Microscope photograph (4× objective) of a membrane that a urine sample was filtered through. The image covers about 1.5 × 1.1 mm of the membrane.
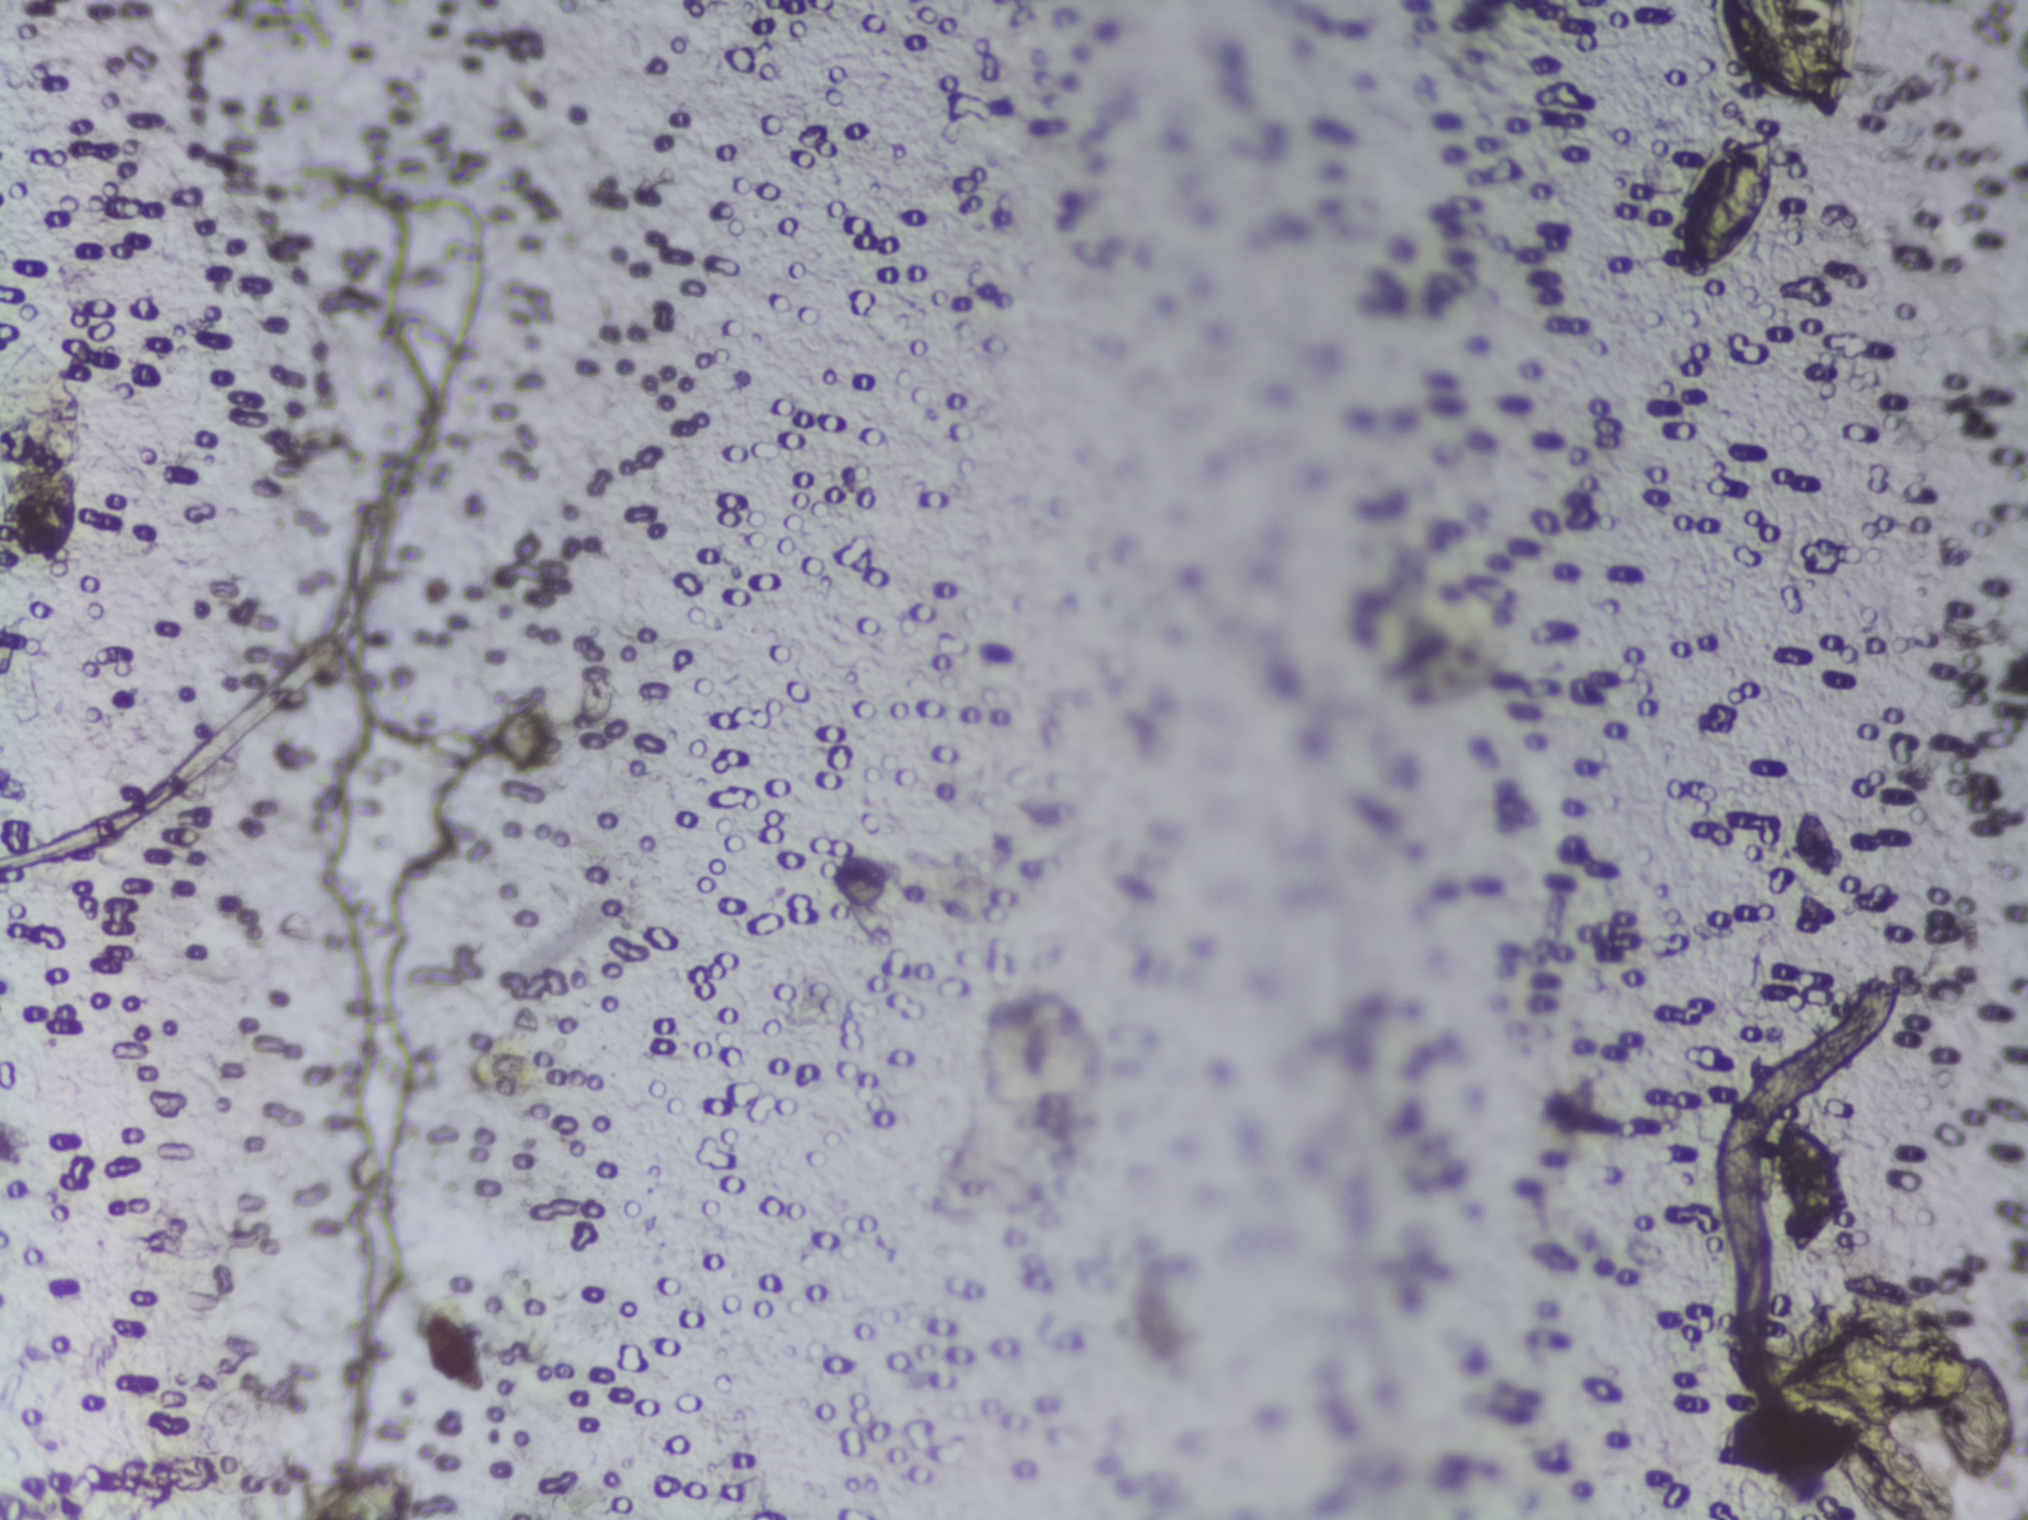
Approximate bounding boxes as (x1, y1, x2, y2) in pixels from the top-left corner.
The expert annotation outlines Schistosoma eggs at (296, 1462, 420, 1519) (reaching the bottom edge of the frame); (1673, 129, 1775, 286); (1707, 0, 1866, 120) (reaching the top edge of the frame); (1774, 1118, 1844, 1222); (1835, 1422, 1960, 1519) (reaching the bottom edge of the frame); (1931, 1350, 2015, 1484) (left to right). A single outlined area may contain several eggs.